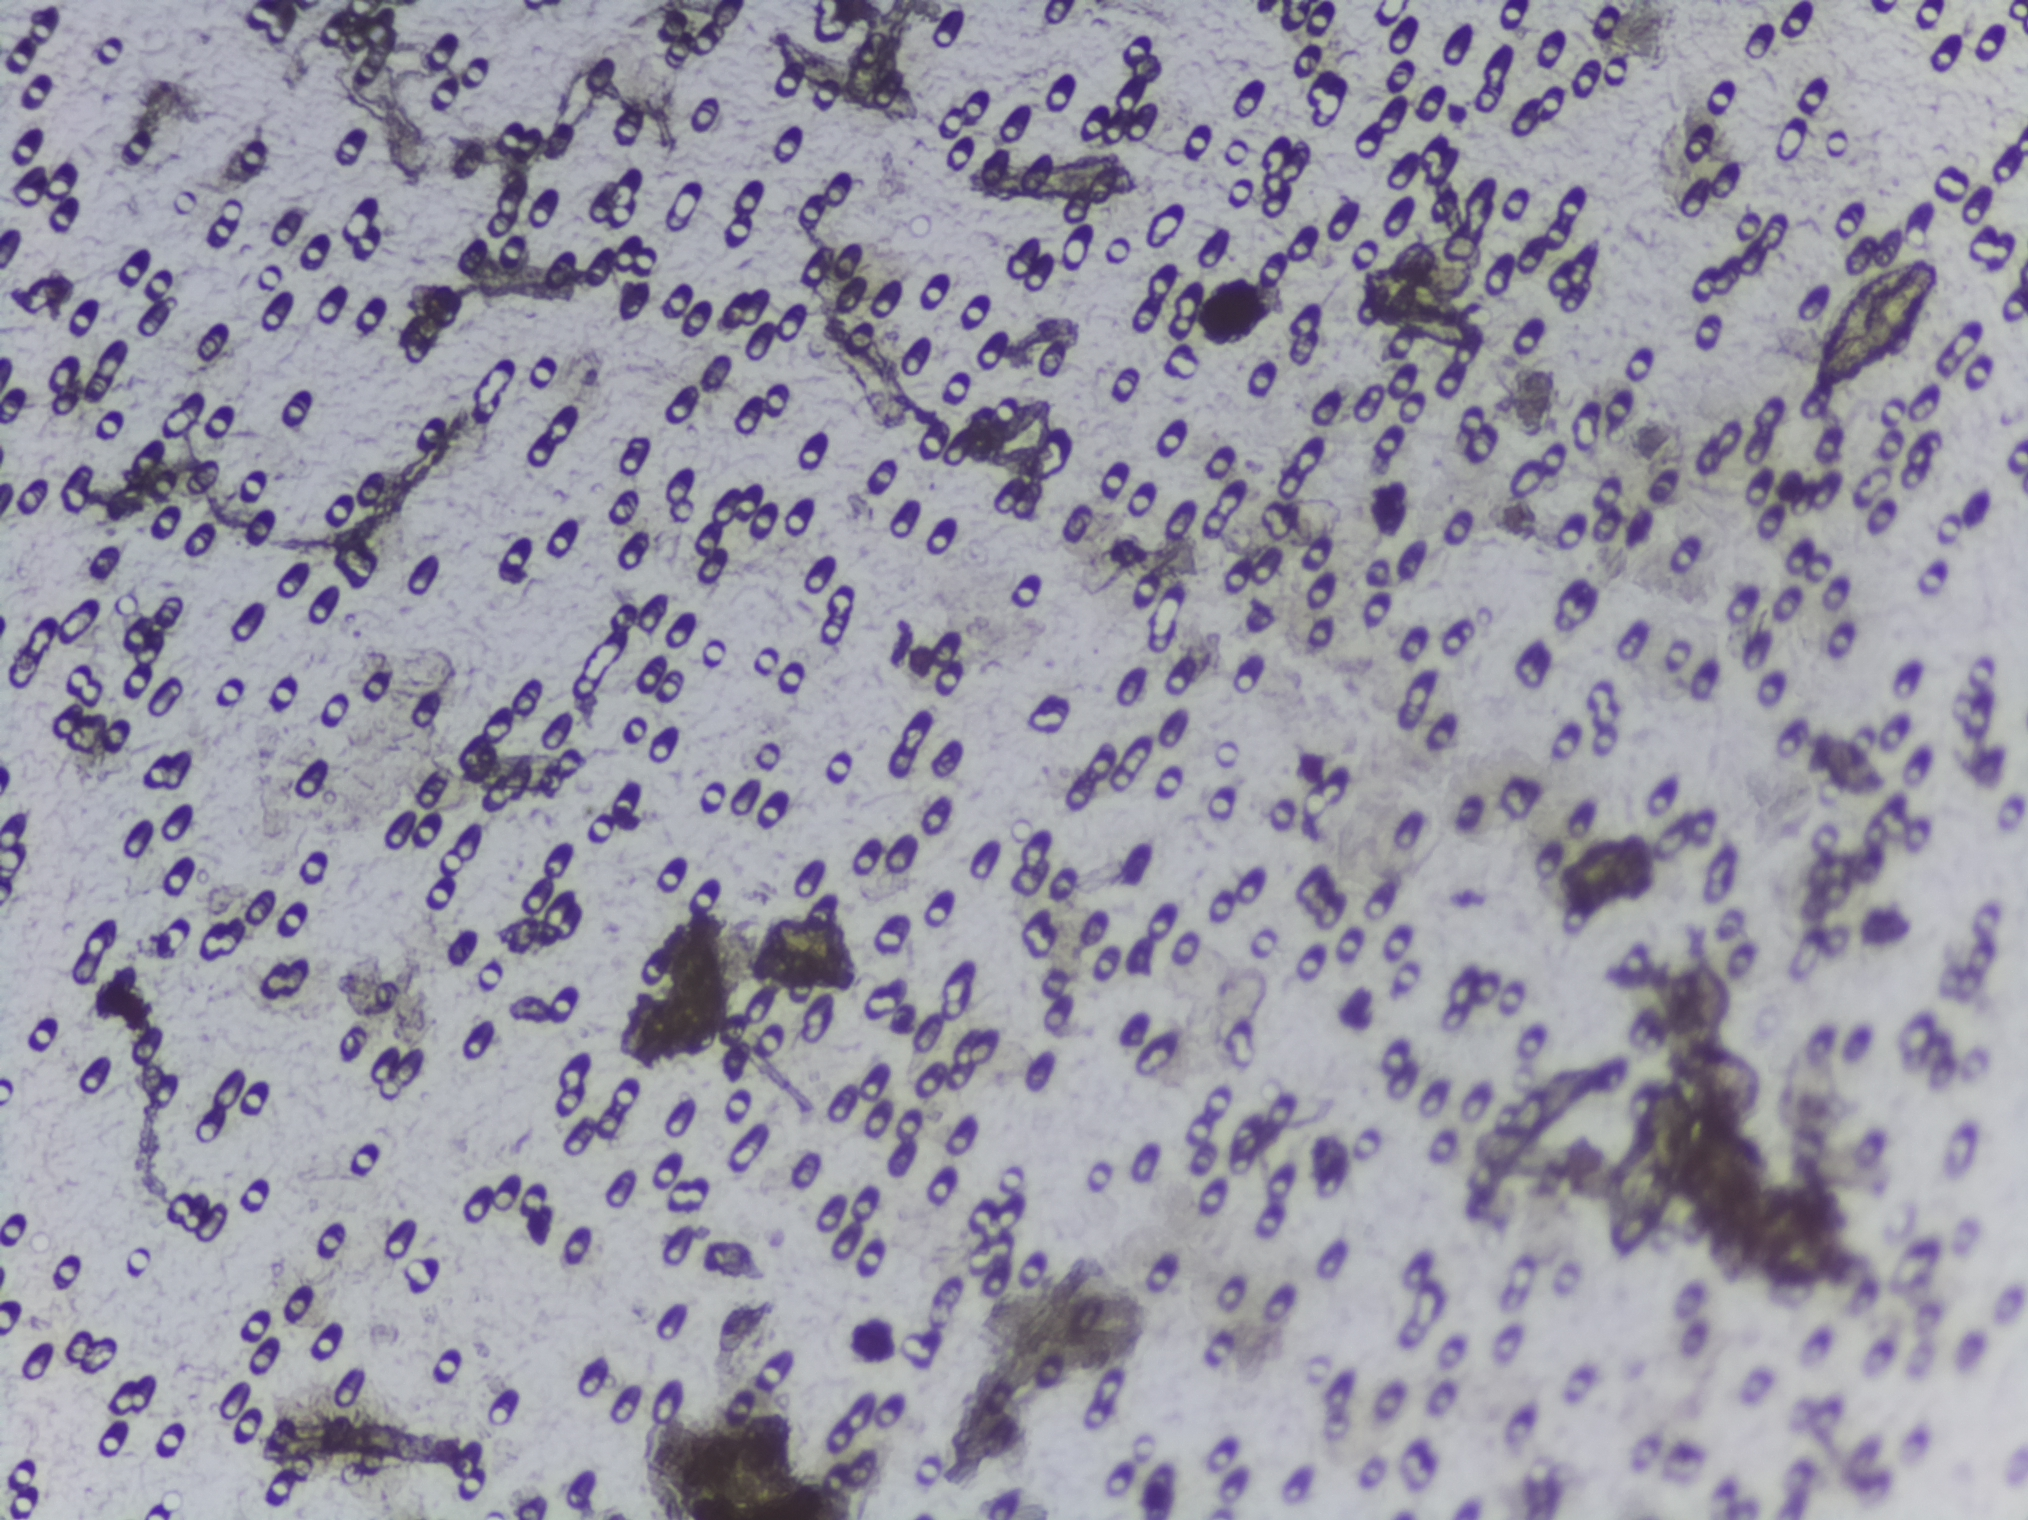
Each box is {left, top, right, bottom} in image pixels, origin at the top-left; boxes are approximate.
Schistosoma eggs are outlined in the expert annotation at {1798, 256, 1943, 407}. A single outlined area may contain several eggs.
Urine filter membrane photographed through a 4× microscope objective.